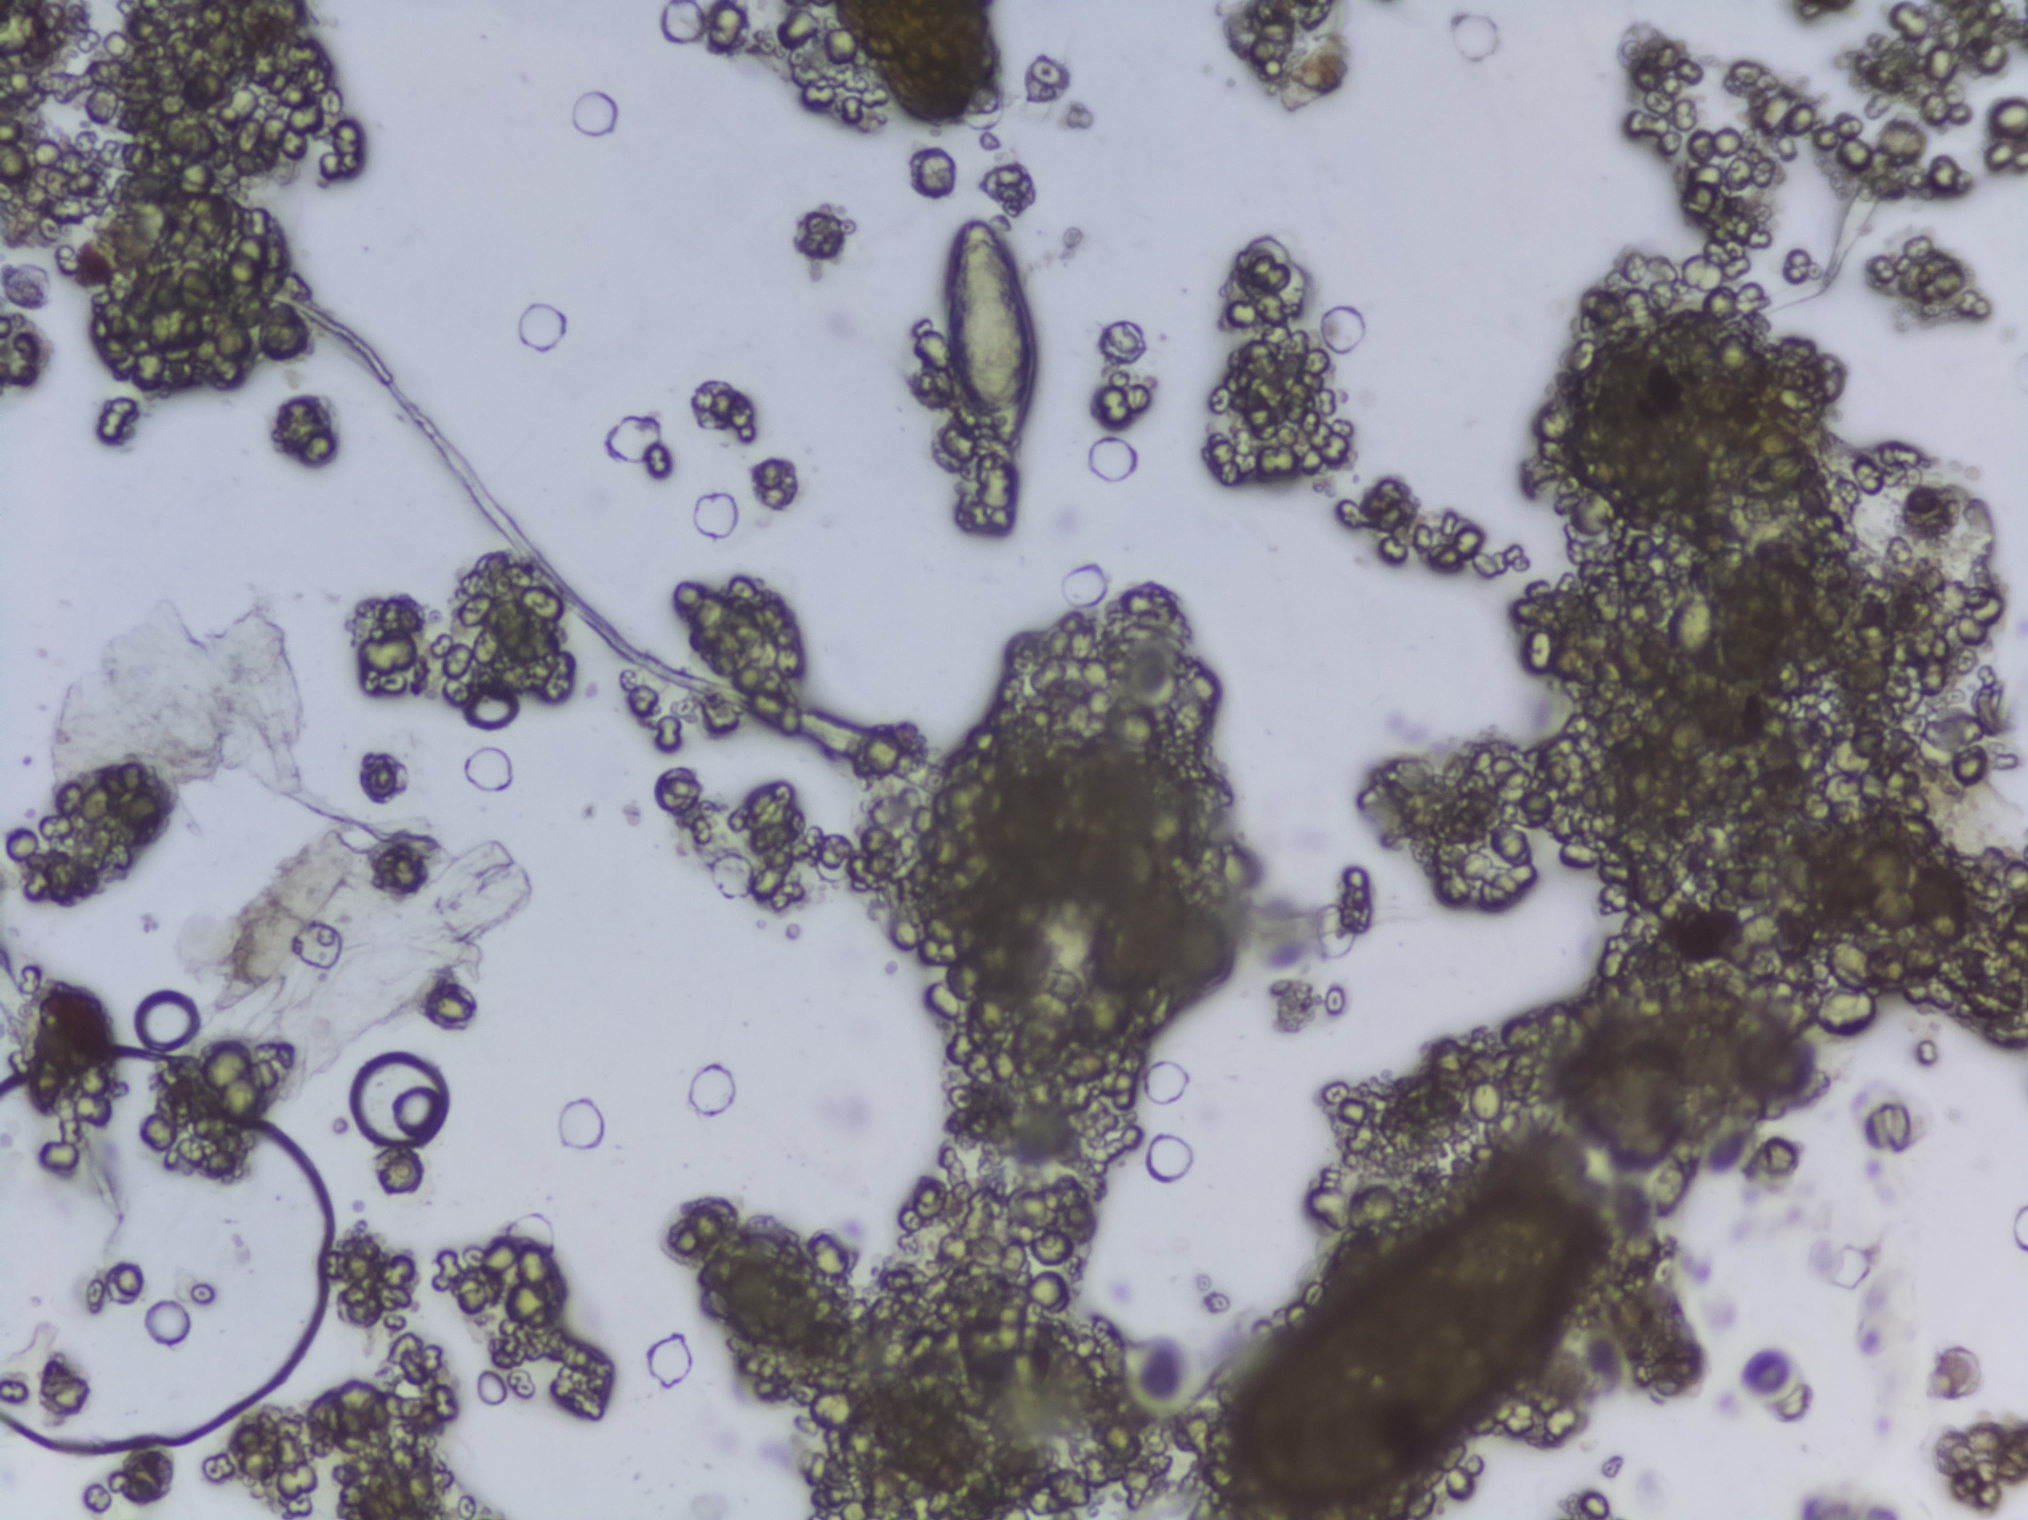
One field of view of a urine filter membrane, 4× objective, 2028 × 1520 pixels. The image covers about 1.5 × 1.1 mm of the membrane.
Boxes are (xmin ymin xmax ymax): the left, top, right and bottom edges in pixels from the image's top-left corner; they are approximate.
One area of this image is outlined as Schistosoma eggs: (xmin=939 ymin=209 xmax=1040 ymax=474). An outlined area can hold more than one egg.